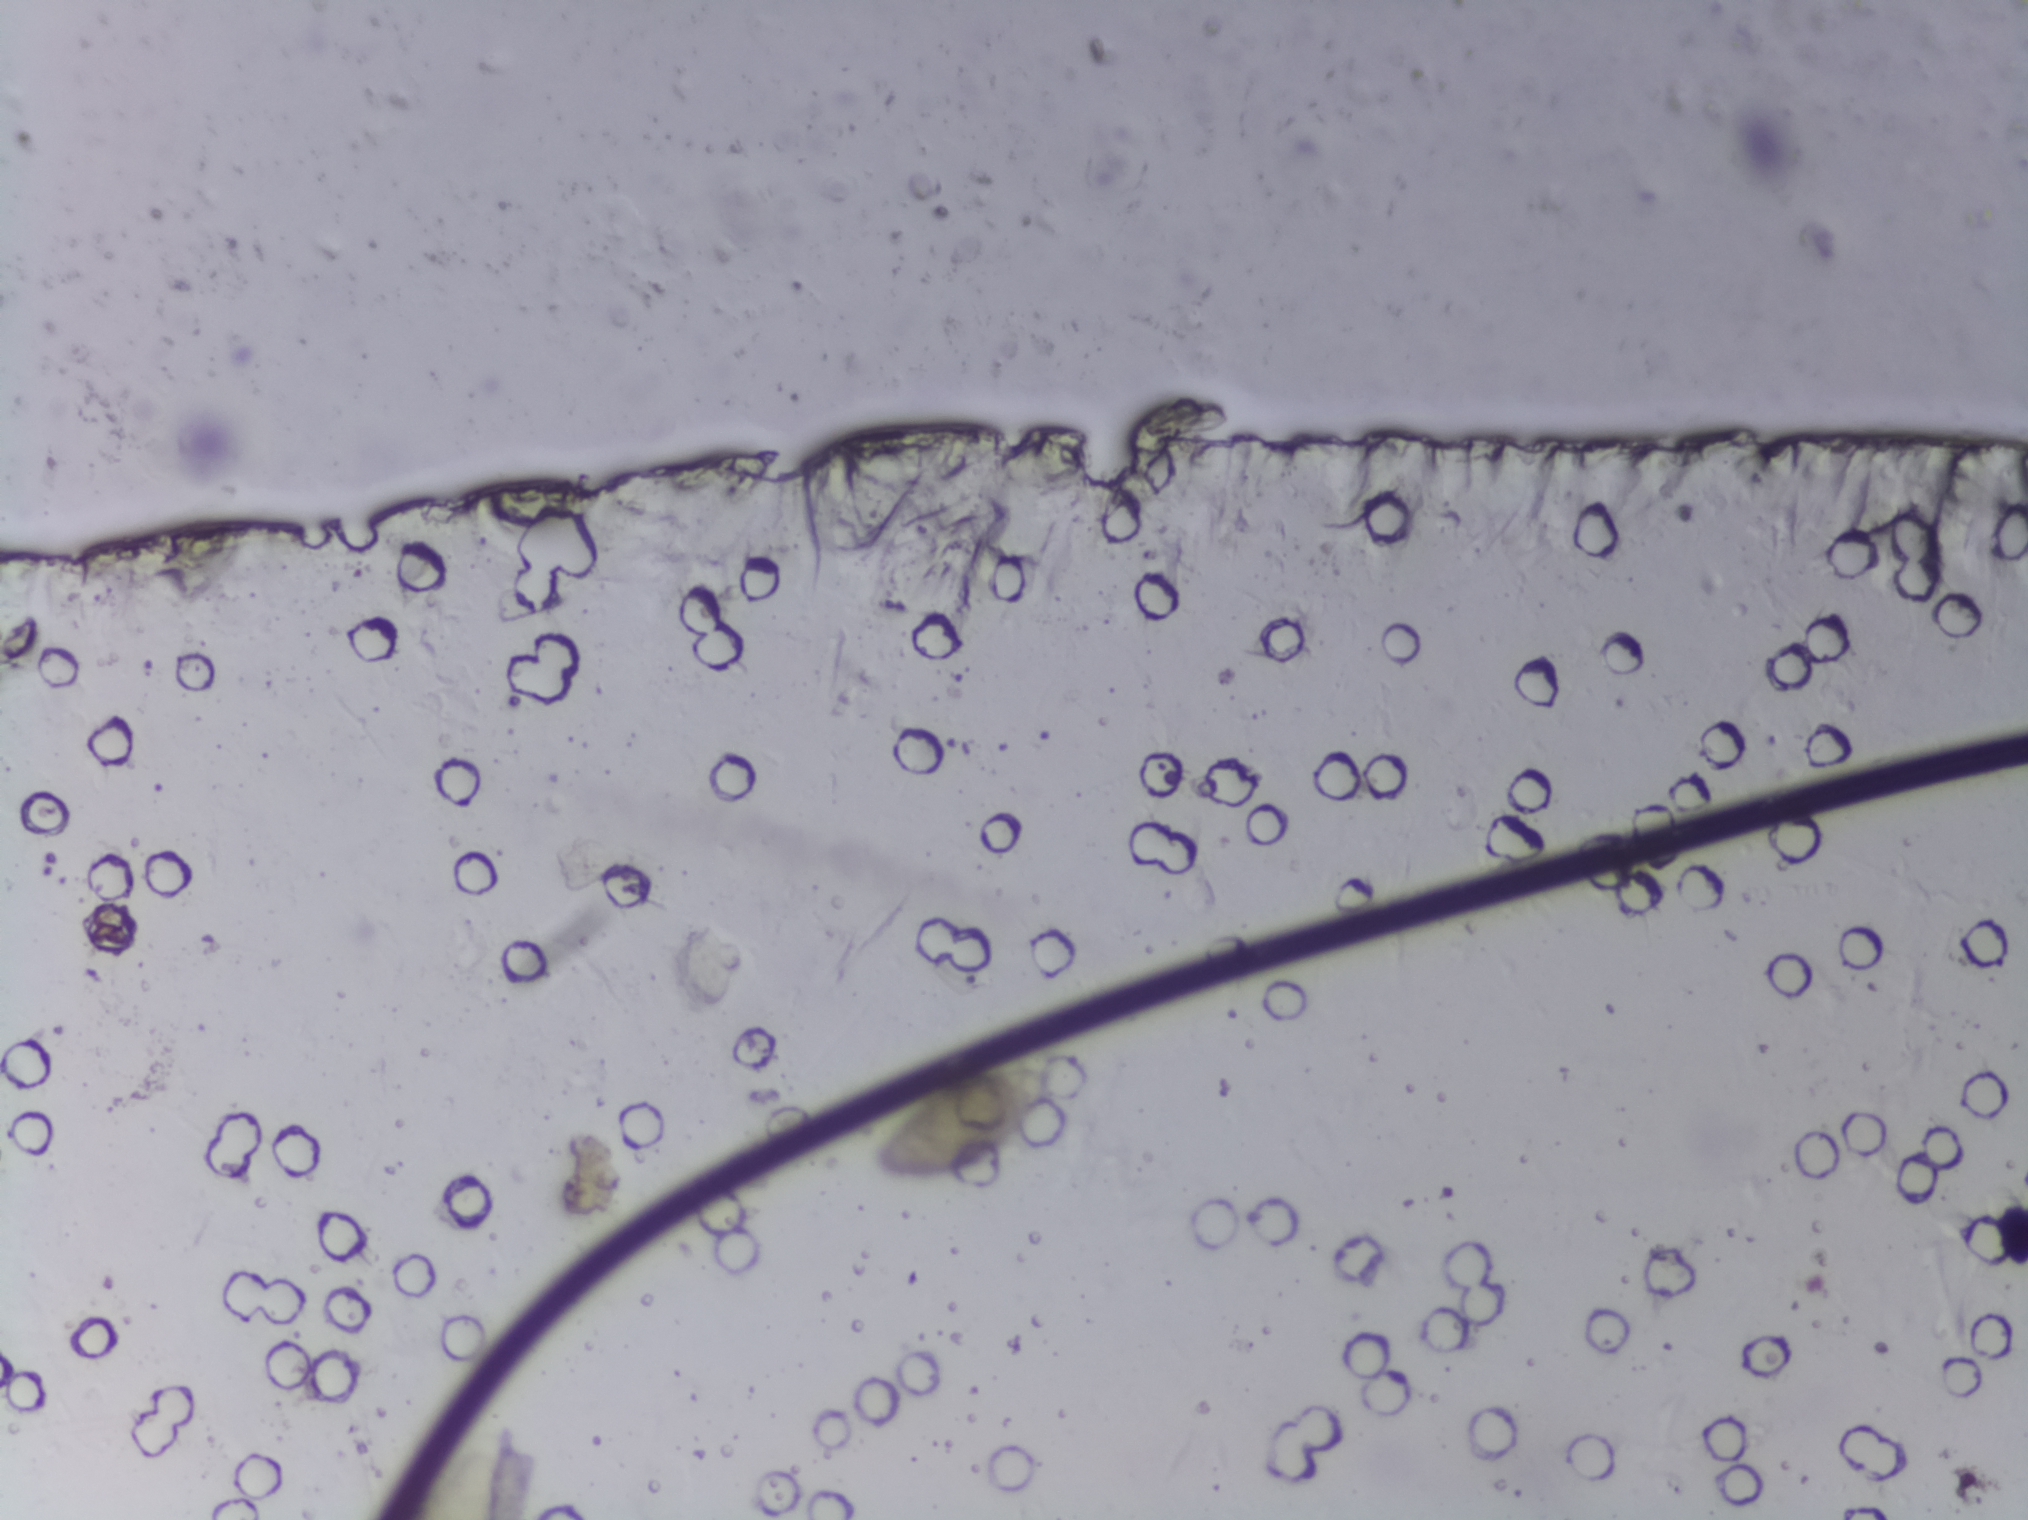
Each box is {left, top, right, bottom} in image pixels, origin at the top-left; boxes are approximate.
Findings: one area outlined as Schistosoma eggs. Location: {873, 1059, 1060, 1186}. An outlined area can hold more than one egg.
Microscope photograph (4× objective) of a membrane that a urine sample was filtered through.